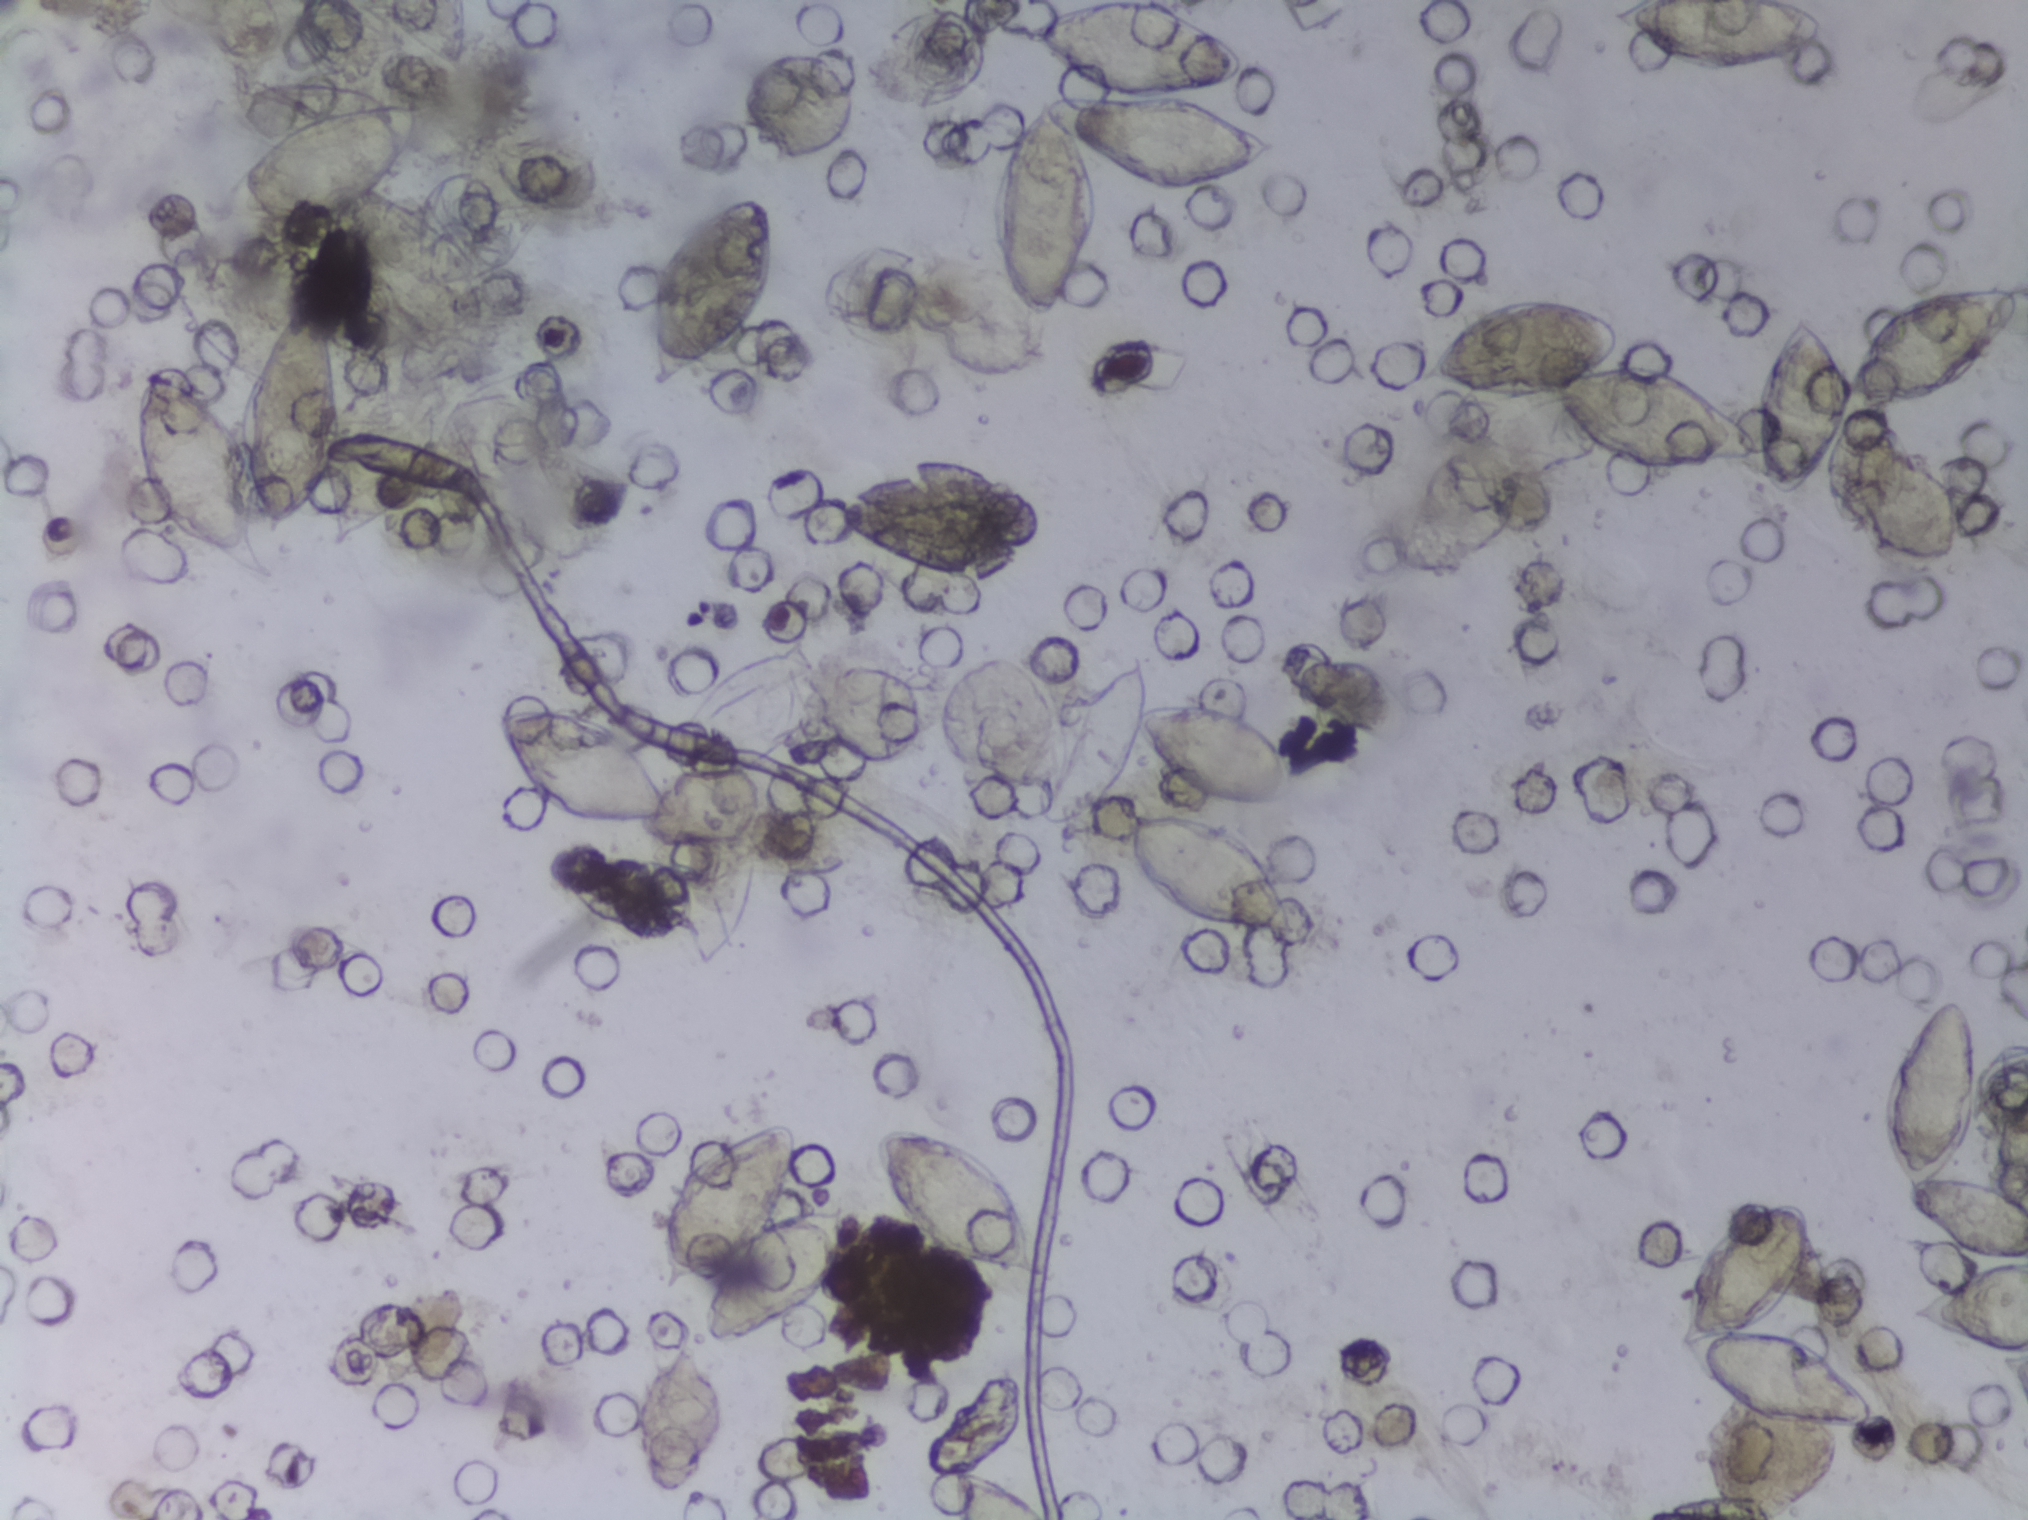
Microscope photograph (4× objective) of a membrane that a urine sample was filtered through. Field of view: about 1.5 mm wide and 1.1 mm high.
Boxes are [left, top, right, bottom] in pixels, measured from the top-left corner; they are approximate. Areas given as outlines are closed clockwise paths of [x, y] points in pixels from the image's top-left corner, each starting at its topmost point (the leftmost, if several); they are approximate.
19 areas of this image are outlined as Schistosoma eggs, from left to right: box [130, 298, 432, 577] (a cluster of eggs); box [205, 78, 421, 224]; box [376, 0, 468, 69] (reaching the top edge of the frame); box [486, 705, 677, 830]; box [631, 1331, 727, 1498]; box [644, 193, 778, 394]; box [661, 1118, 852, 1345]; box [667, 820, 753, 963]; box [831, 452, 1049, 586]; box [871, 1126, 1043, 1281]; box [952, 1468, 1045, 1519] (reaching the bottom edge of the frame); box [989, 0, 1282, 314] (a cluster of eggs; reaching the top edge of the frame); box [1034, 655, 1304, 829]; box [1119, 806, 1302, 945]; outline [1958, 281], [2008, 281], [2021, 292], [2021, 311], [1996, 357], [1967, 386], [1942, 400], [1891, 405], [1897, 445], [1942, 470], [1958, 492], [1961, 540], [1944, 564], [1892, 556], [1858, 523], [1837, 528], [1825, 507], [1828, 465], [1811, 488], [1782, 501], [1760, 489], [1751, 466], [1657, 477], [1597, 452], [1554, 415], [1551, 403], [1532, 409], [1492, 406], [1417, 380], [1420, 361], [1493, 302], [1525, 293], [1566, 293], [1618, 315], [1625, 342], [1612, 365], [1643, 363], [1644, 357], [1673, 364], [1753, 422], [1754, 370], [1796, 311], [1809, 308], [1838, 333], [1852, 370], [1870, 330], [1904, 301], [1893, 300] (a cluster of eggs); box [1606, 0, 1835, 74] (reaching the top edge of the frame); box [1672, 1199, 1878, 1435]; box [1879, 995, 2027, 1260] (reaching the right edge of the frame); box [1912, 1260, 2027, 1352] (reaching the right edge of the frame). An outlined area can hold more than one egg. A marked egg may occasionally be S. mansoni rather than S. haematobium.